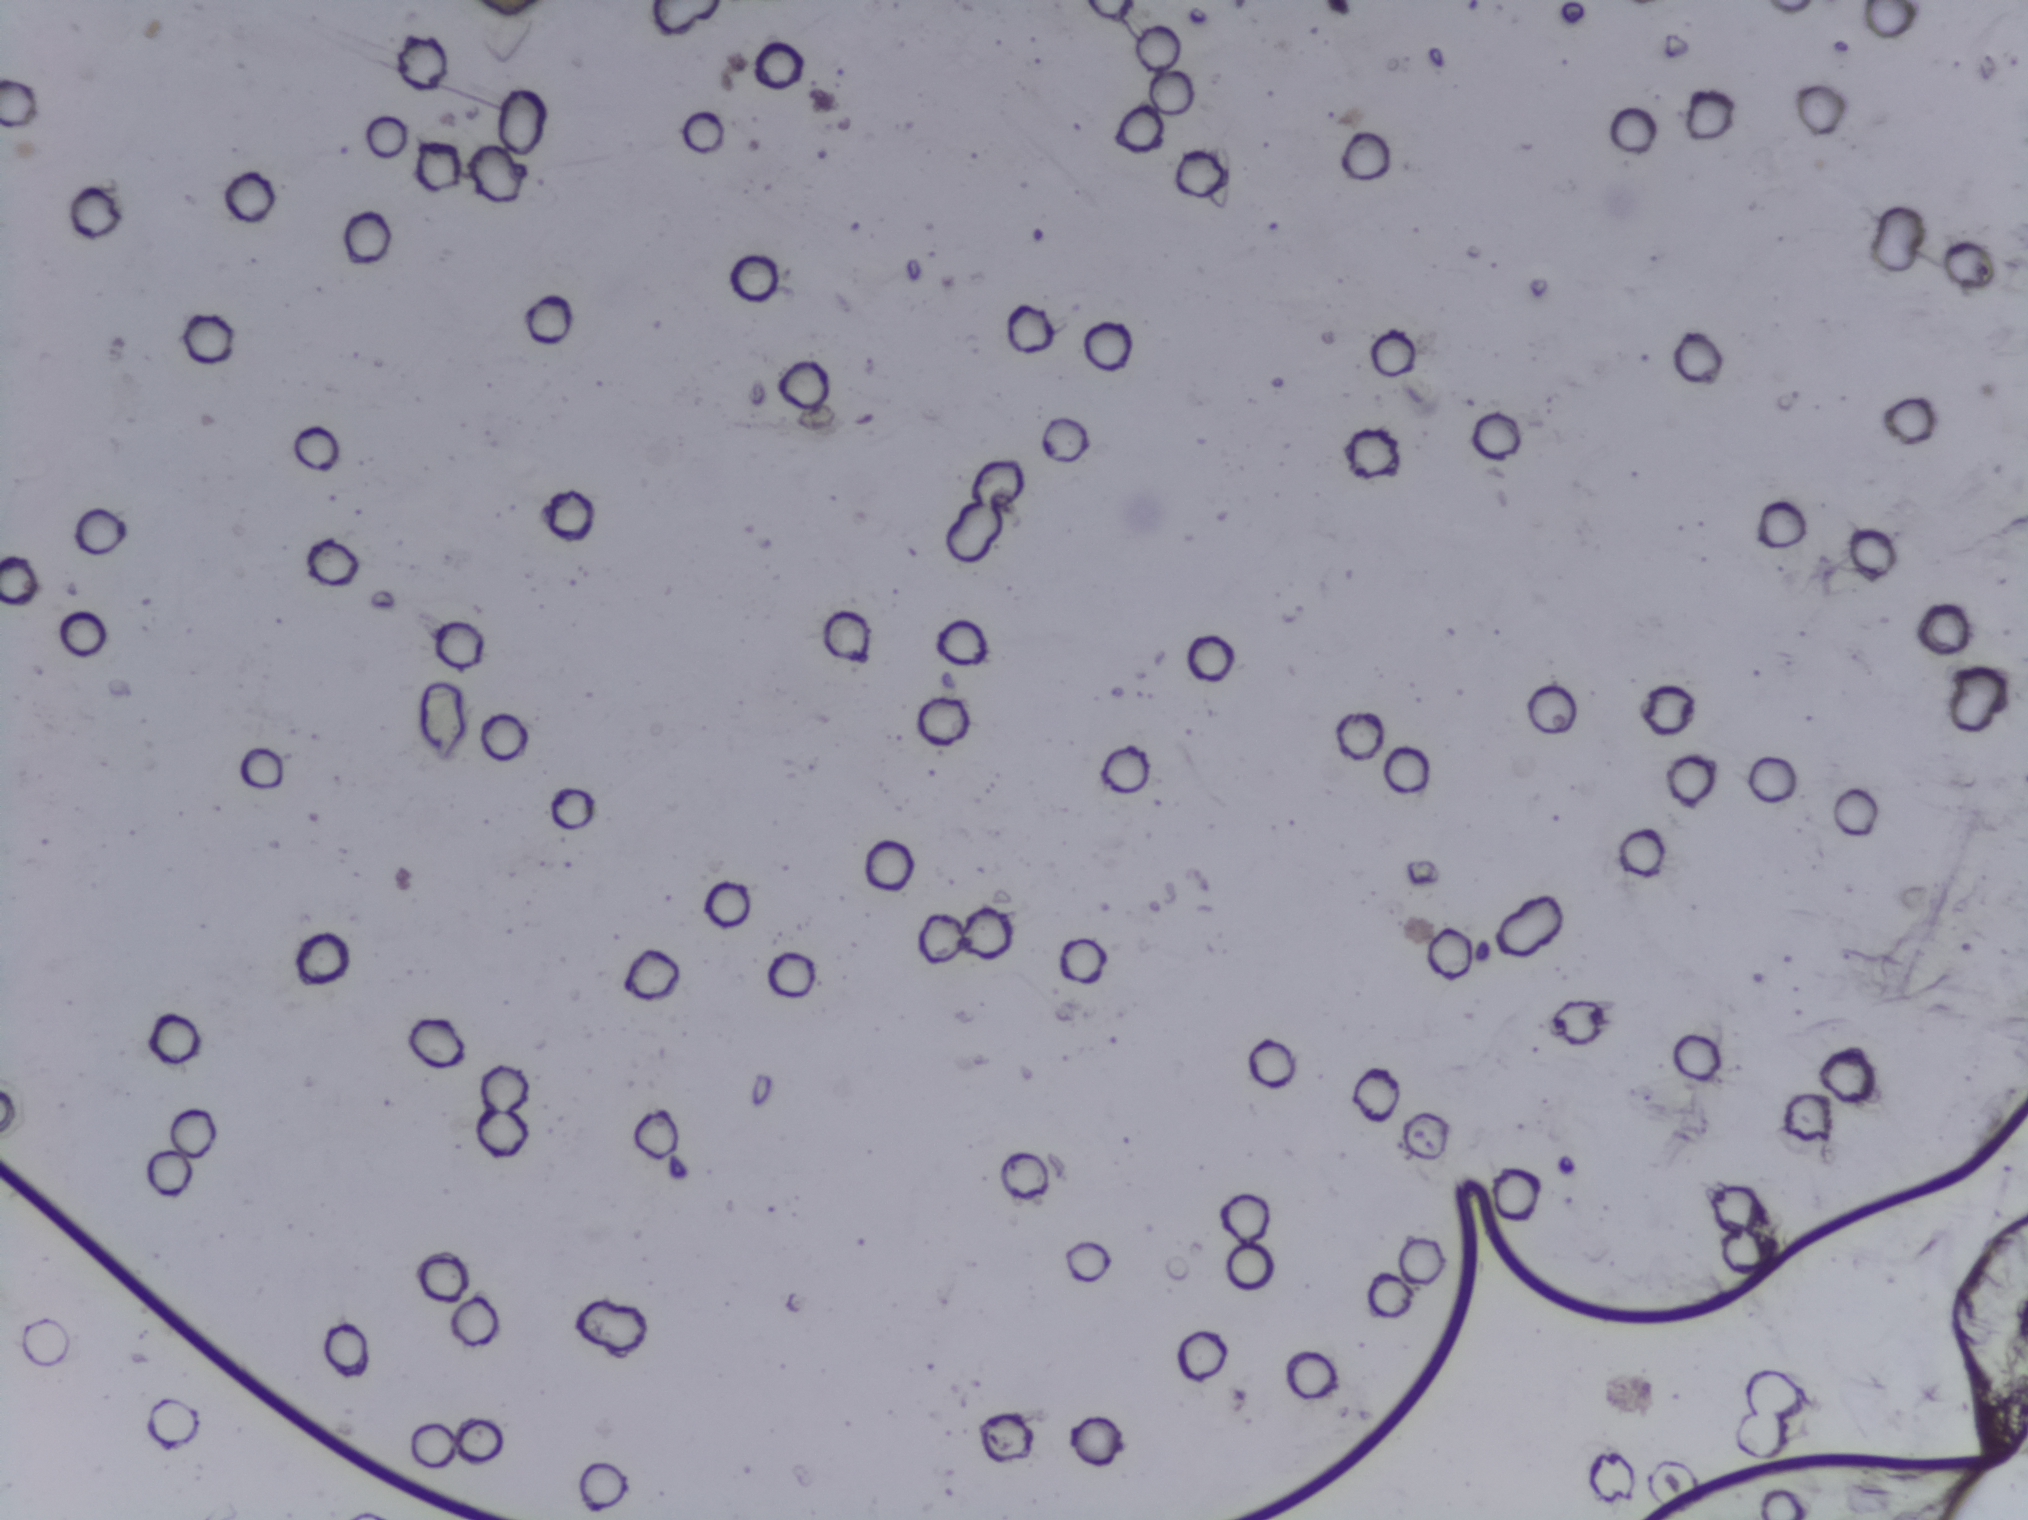
Photograph from an automated digital microscope: urine filter membrane, 4× objective.
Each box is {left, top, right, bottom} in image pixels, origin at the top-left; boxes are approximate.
Schistosoma eggs: none outlined.